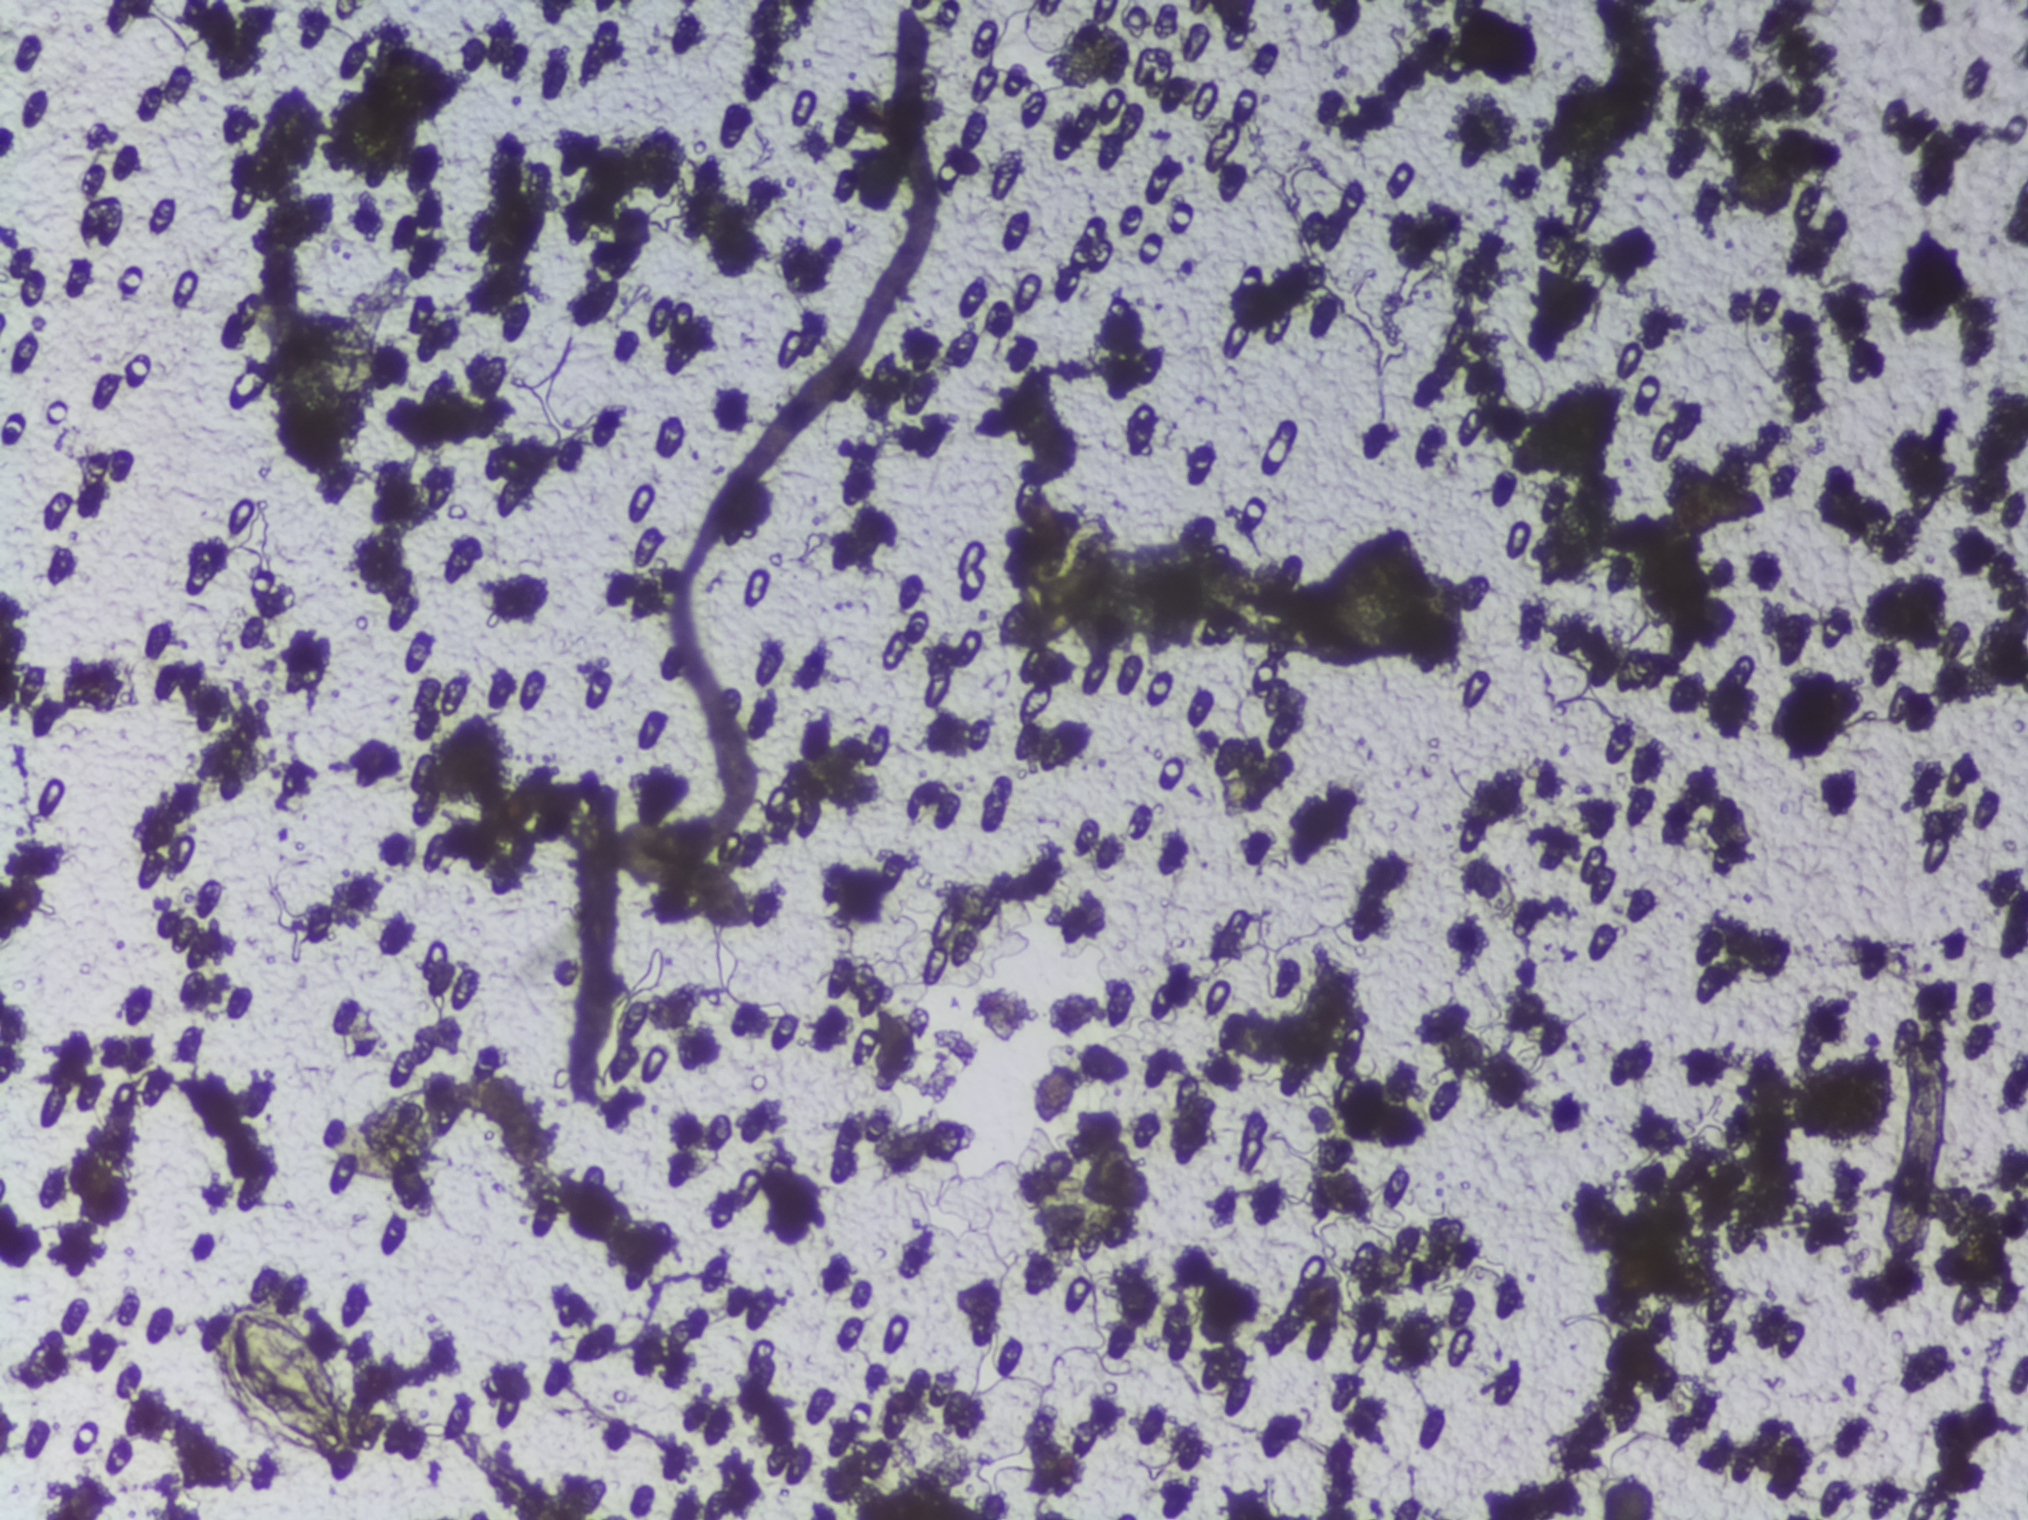
Urine filter membrane photographed through a 4× microscope objective.
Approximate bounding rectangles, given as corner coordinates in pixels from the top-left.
Areas outlined as Schistosoma eggs, left to right:
1. (x1=191, y1=1295, x2=358, y2=1472)
2. (x1=325, y1=1080, x2=453, y2=1186)
3. (x1=1016, y1=514, x2=1115, y2=650)
An outlined area can hold more than one egg.